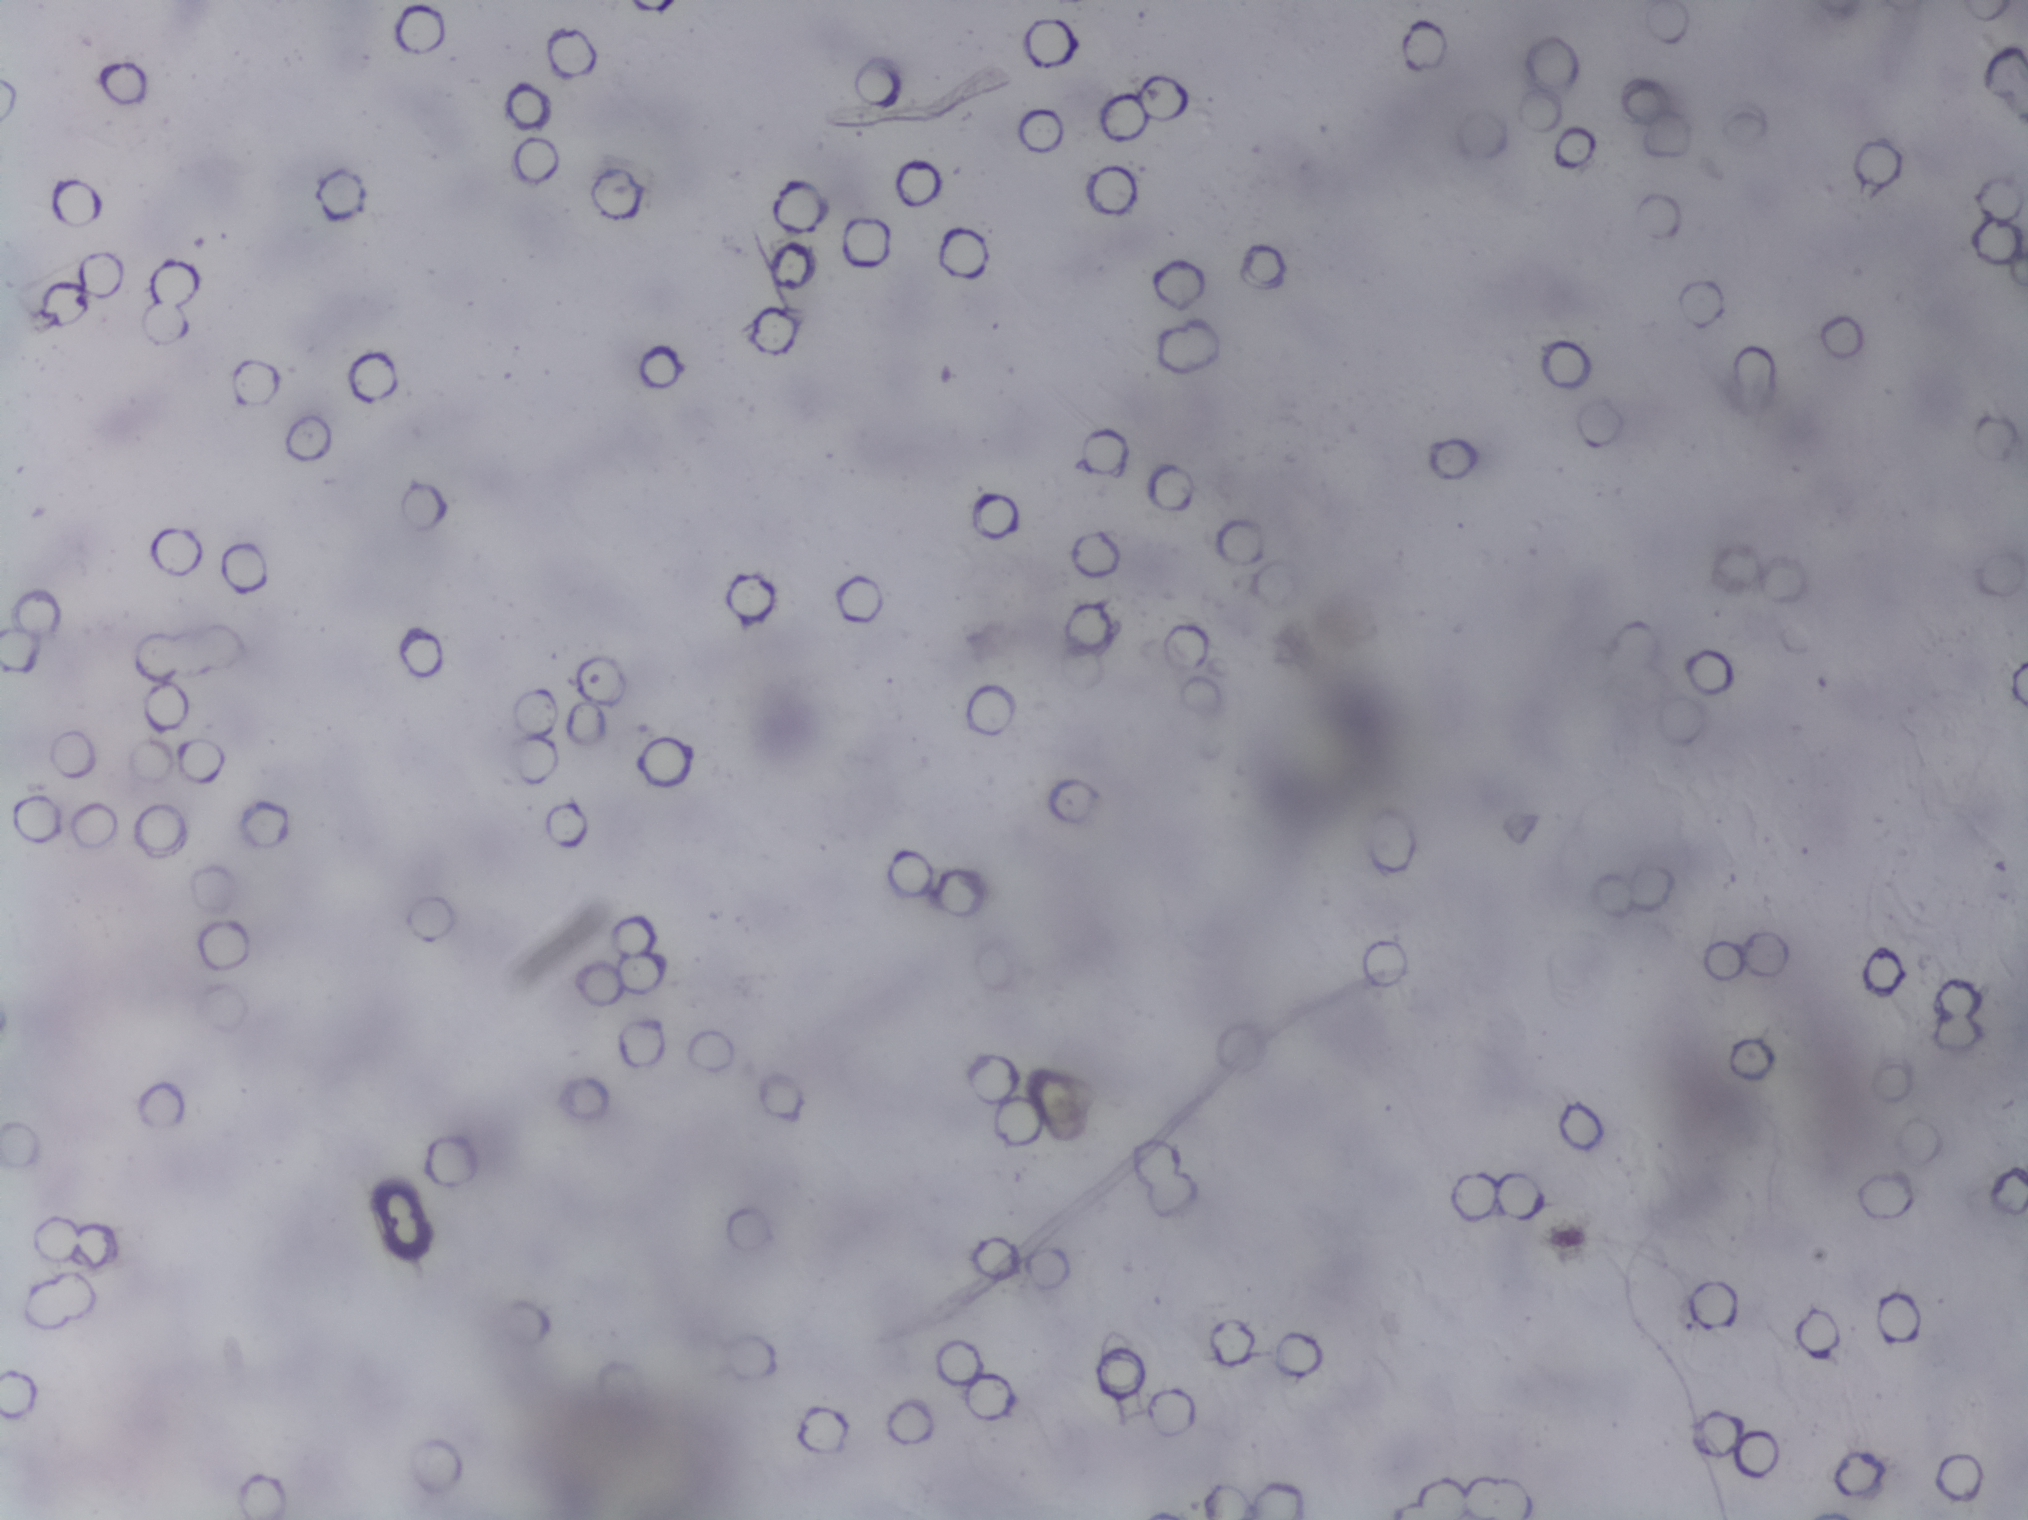
Urine filter membrane photographed through a 4× microscope objective. Field of view: about 1.5 mm wide and 1.1 mm high.
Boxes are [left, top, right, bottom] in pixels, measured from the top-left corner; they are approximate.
The expert annotation outlines no Schistosoma egg in this image.